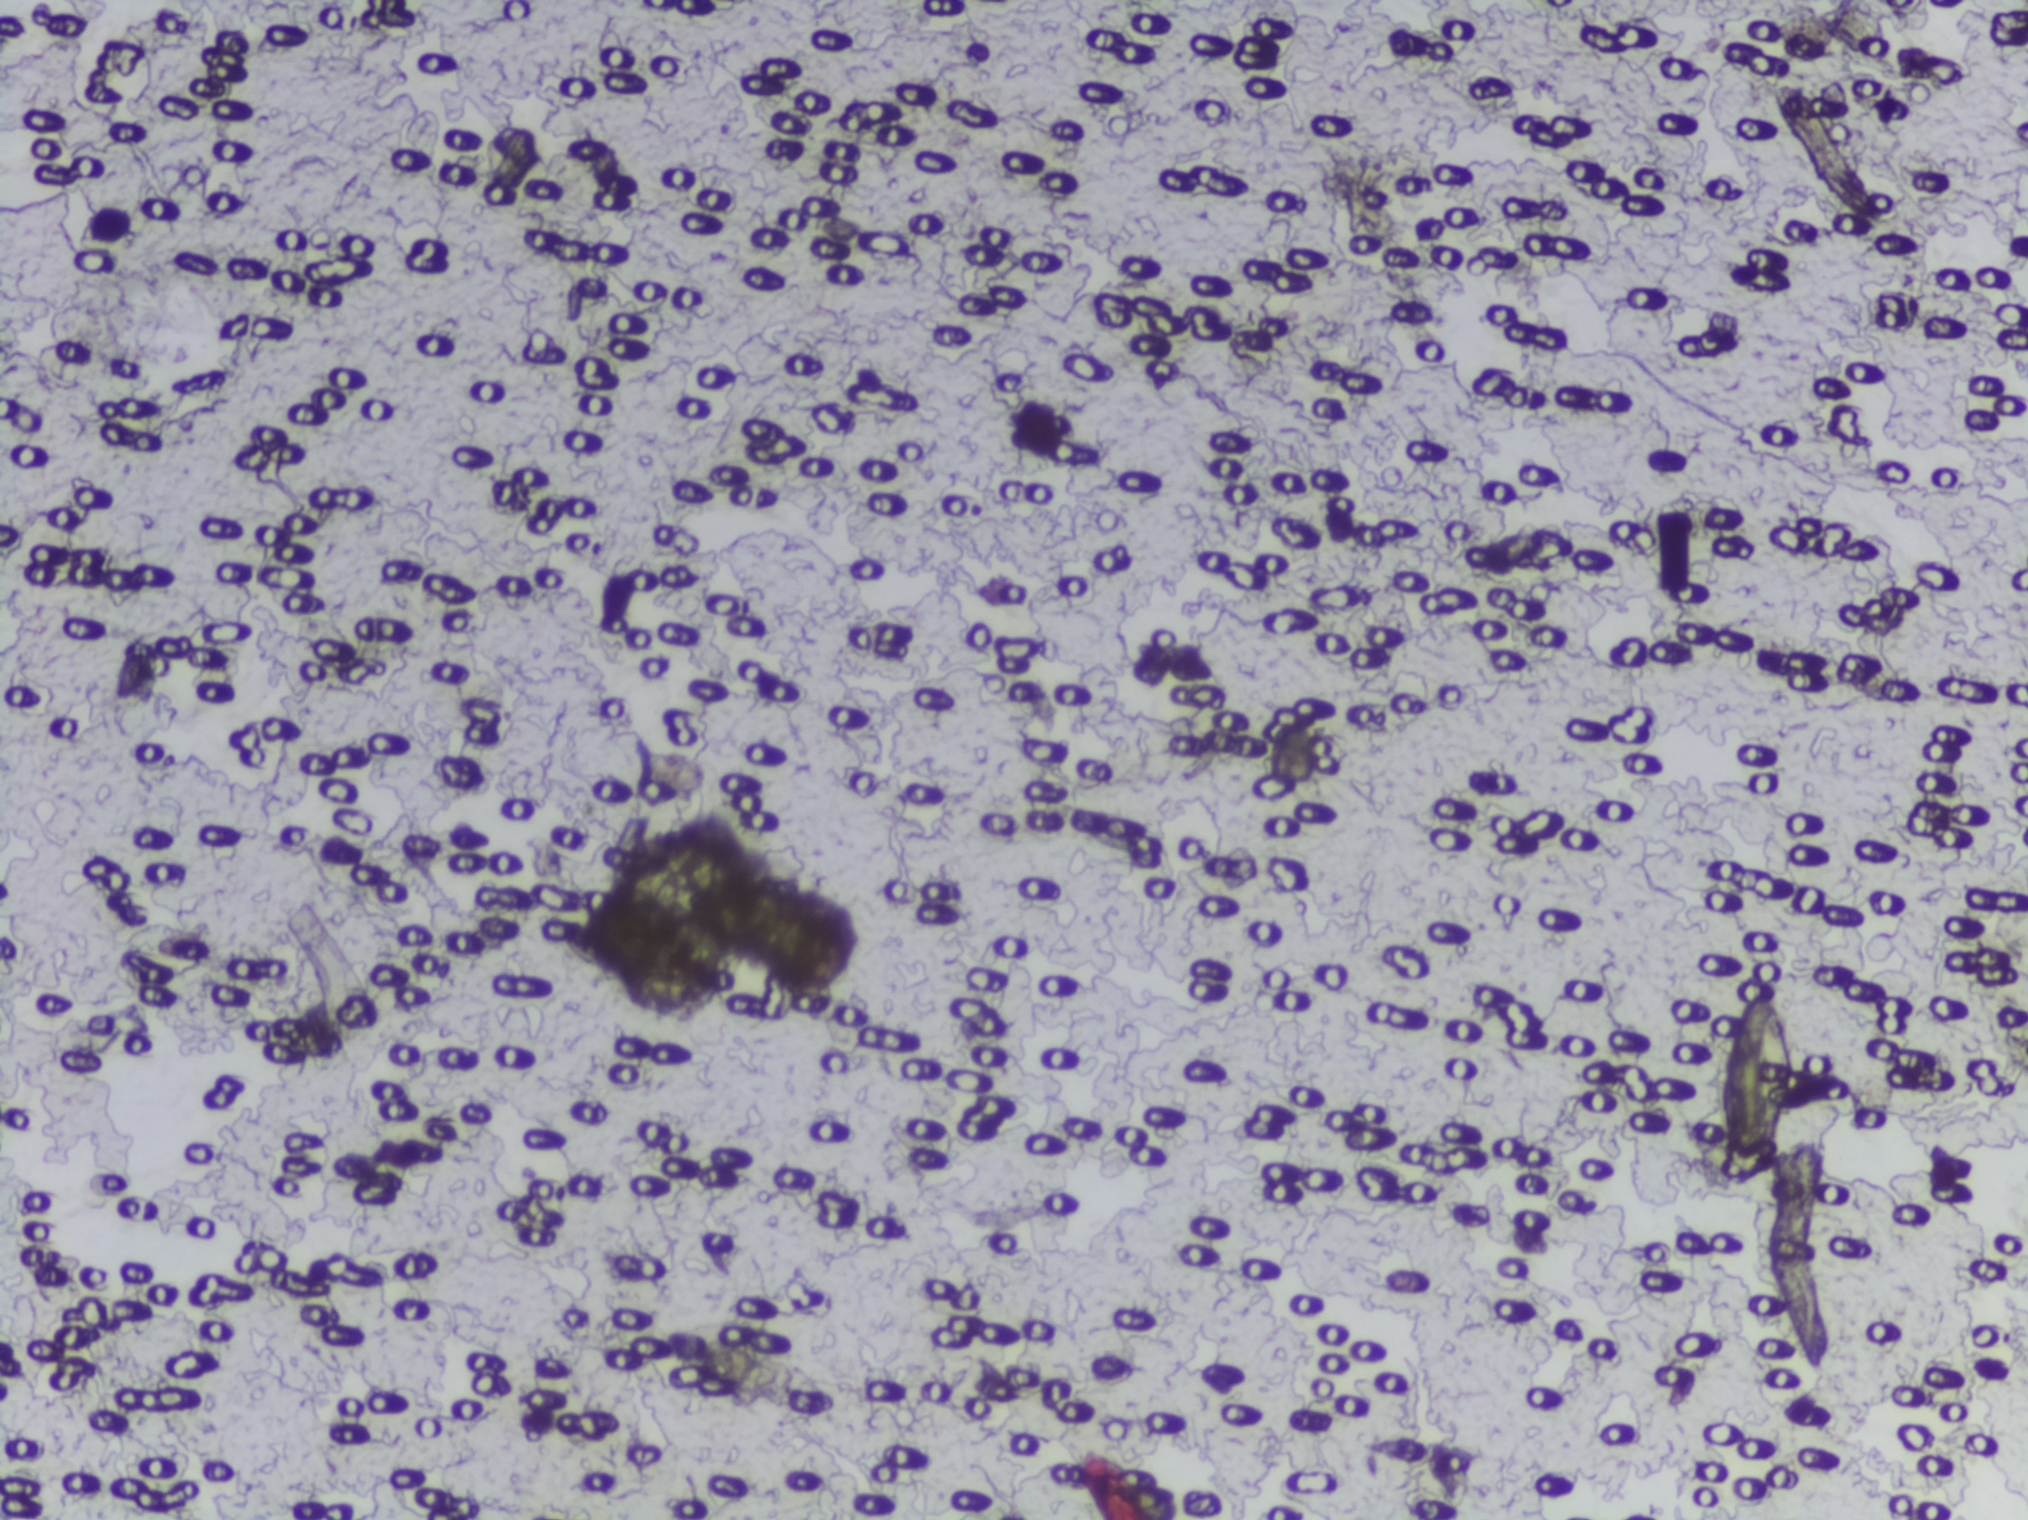
Microscope photograph (4× objective) of a membrane that a urine sample was filtered through. Field of view: about 1.5 mm wide and 1.1 mm high.
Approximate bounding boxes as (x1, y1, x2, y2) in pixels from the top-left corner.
Schistosoma egg areas, outlined: (1704, 974, 1807, 1176). Eggs that touch can end up inside the same outlined area.